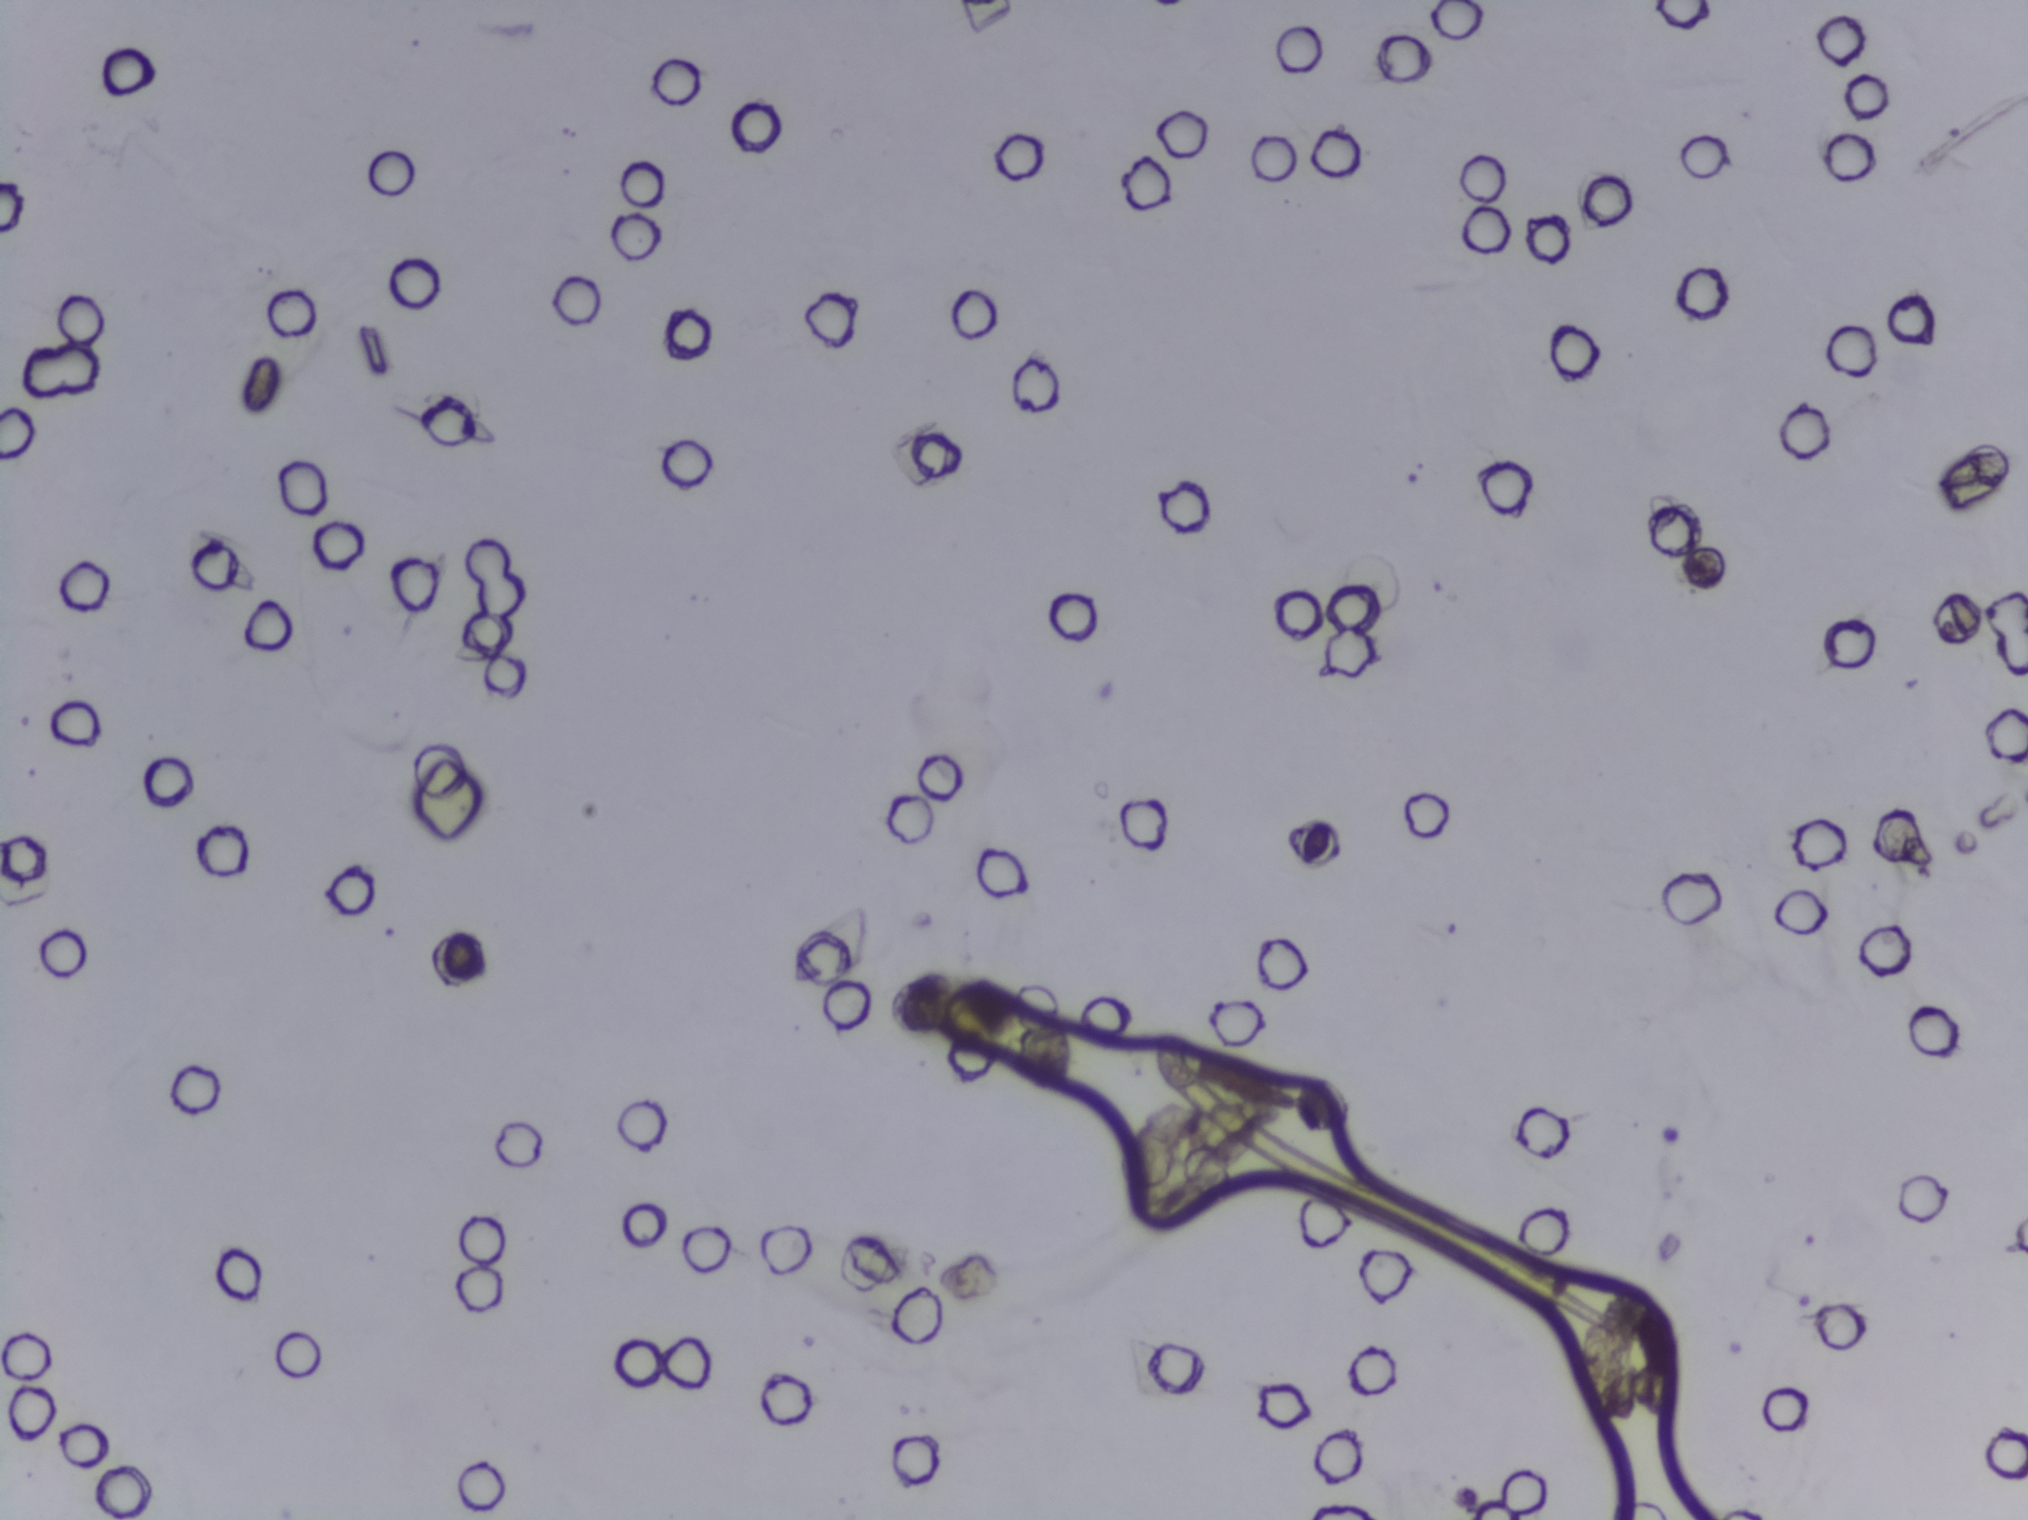
One field of view of a urine filter membrane, 4× objective, 2028 × 1520 pixels. The image covers about 1.5 × 1.1 mm of the membrane.
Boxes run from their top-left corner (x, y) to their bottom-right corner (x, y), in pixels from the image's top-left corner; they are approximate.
One area of this image is outlined as Schistosoma eggs: (1581, 1321) to (1635, 1421). The marked pixels themselves, not the box around them, cover about 0.1% of the image. An outlined area can hold more than one egg. A marked egg may occasionally be S. mansoni rather than S. haematobium.